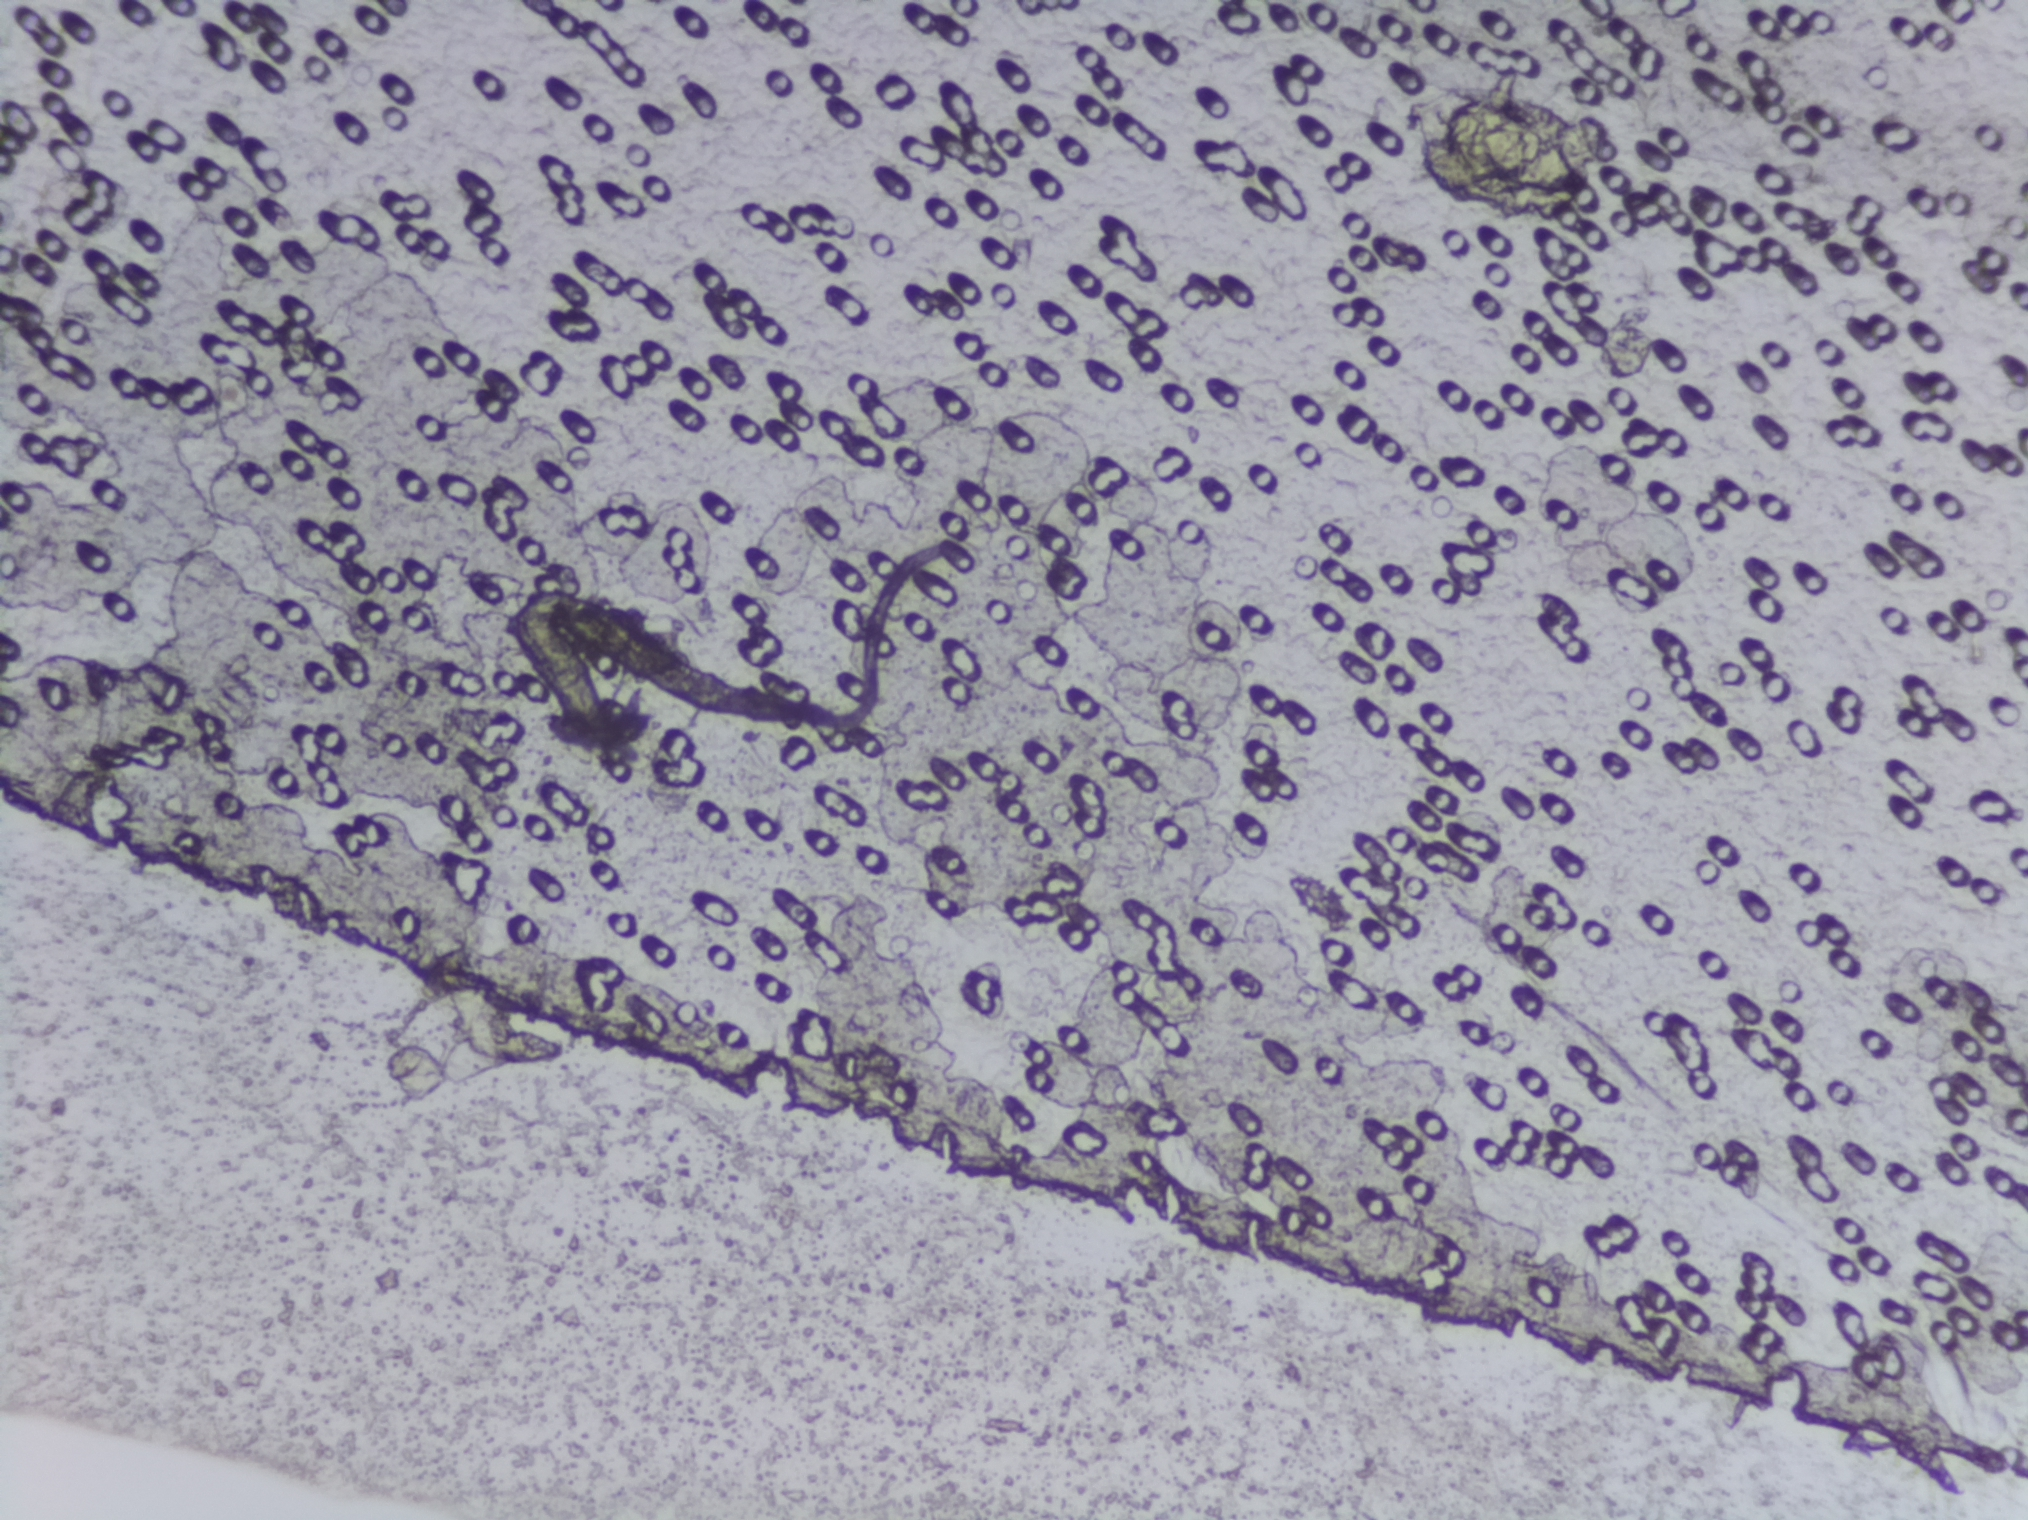
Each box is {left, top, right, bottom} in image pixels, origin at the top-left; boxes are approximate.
Schistosoma eggs: none outlined.
Urine filtration membrane under a 4× objective, photographed by an automated digital microscope. Field of view: about 1.5 mm wide and 1.1 mm high.